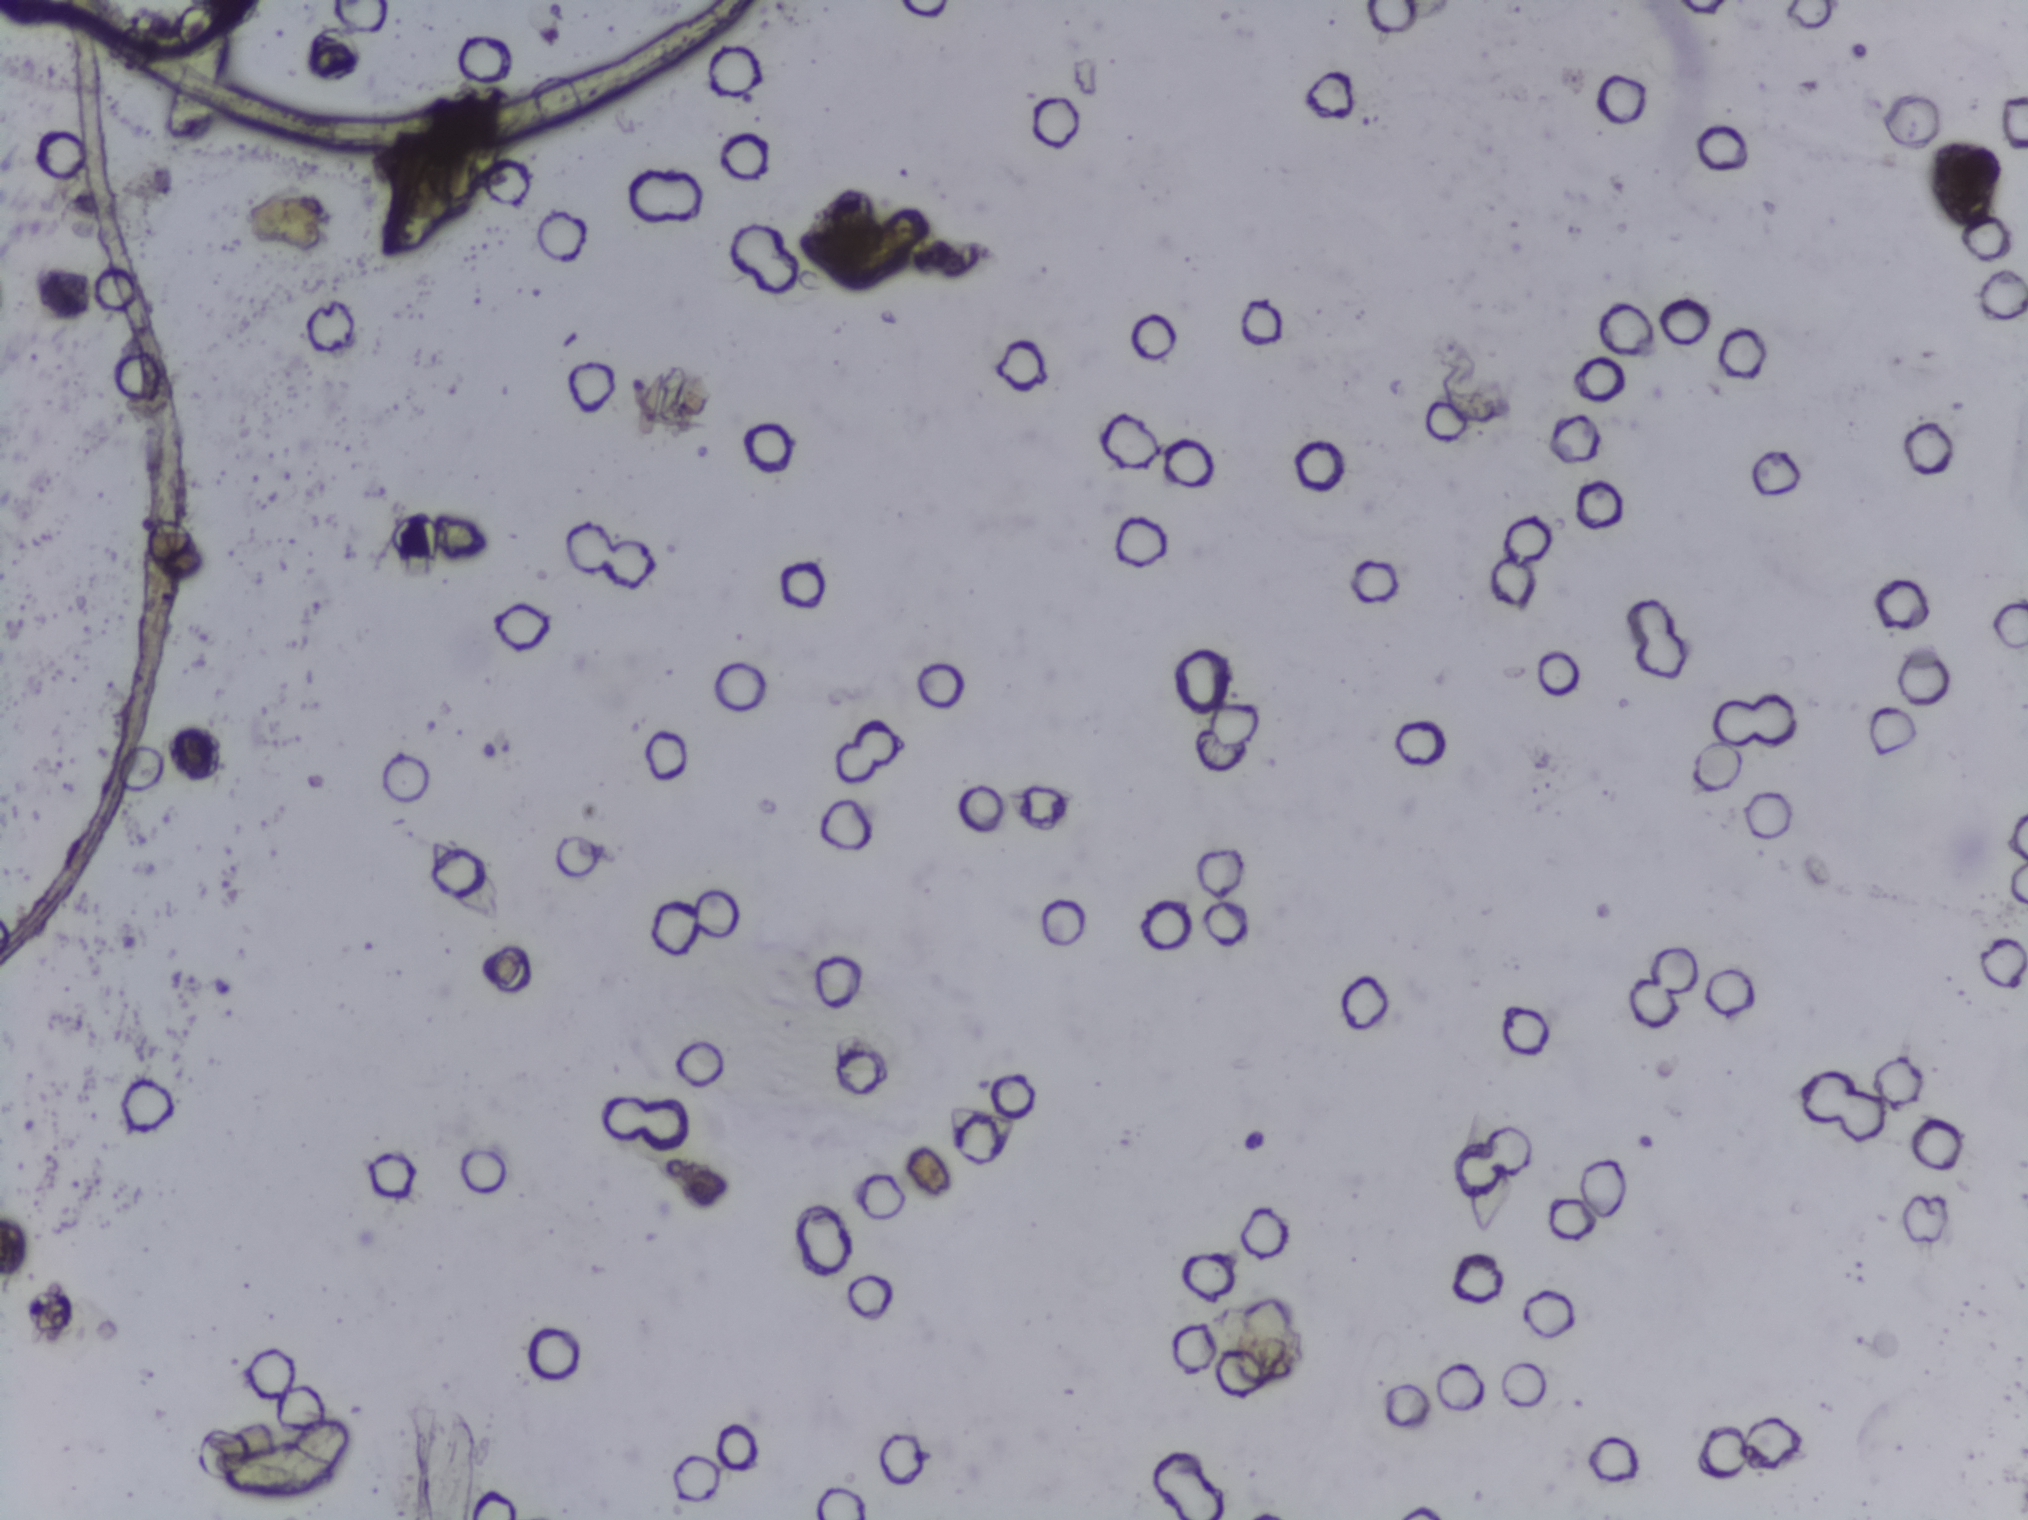
Urine filter membrane photographed through a 4× microscope objective.
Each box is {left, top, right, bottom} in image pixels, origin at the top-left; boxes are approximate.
The expert annotation marks no Schistosoma egg in this field of view.